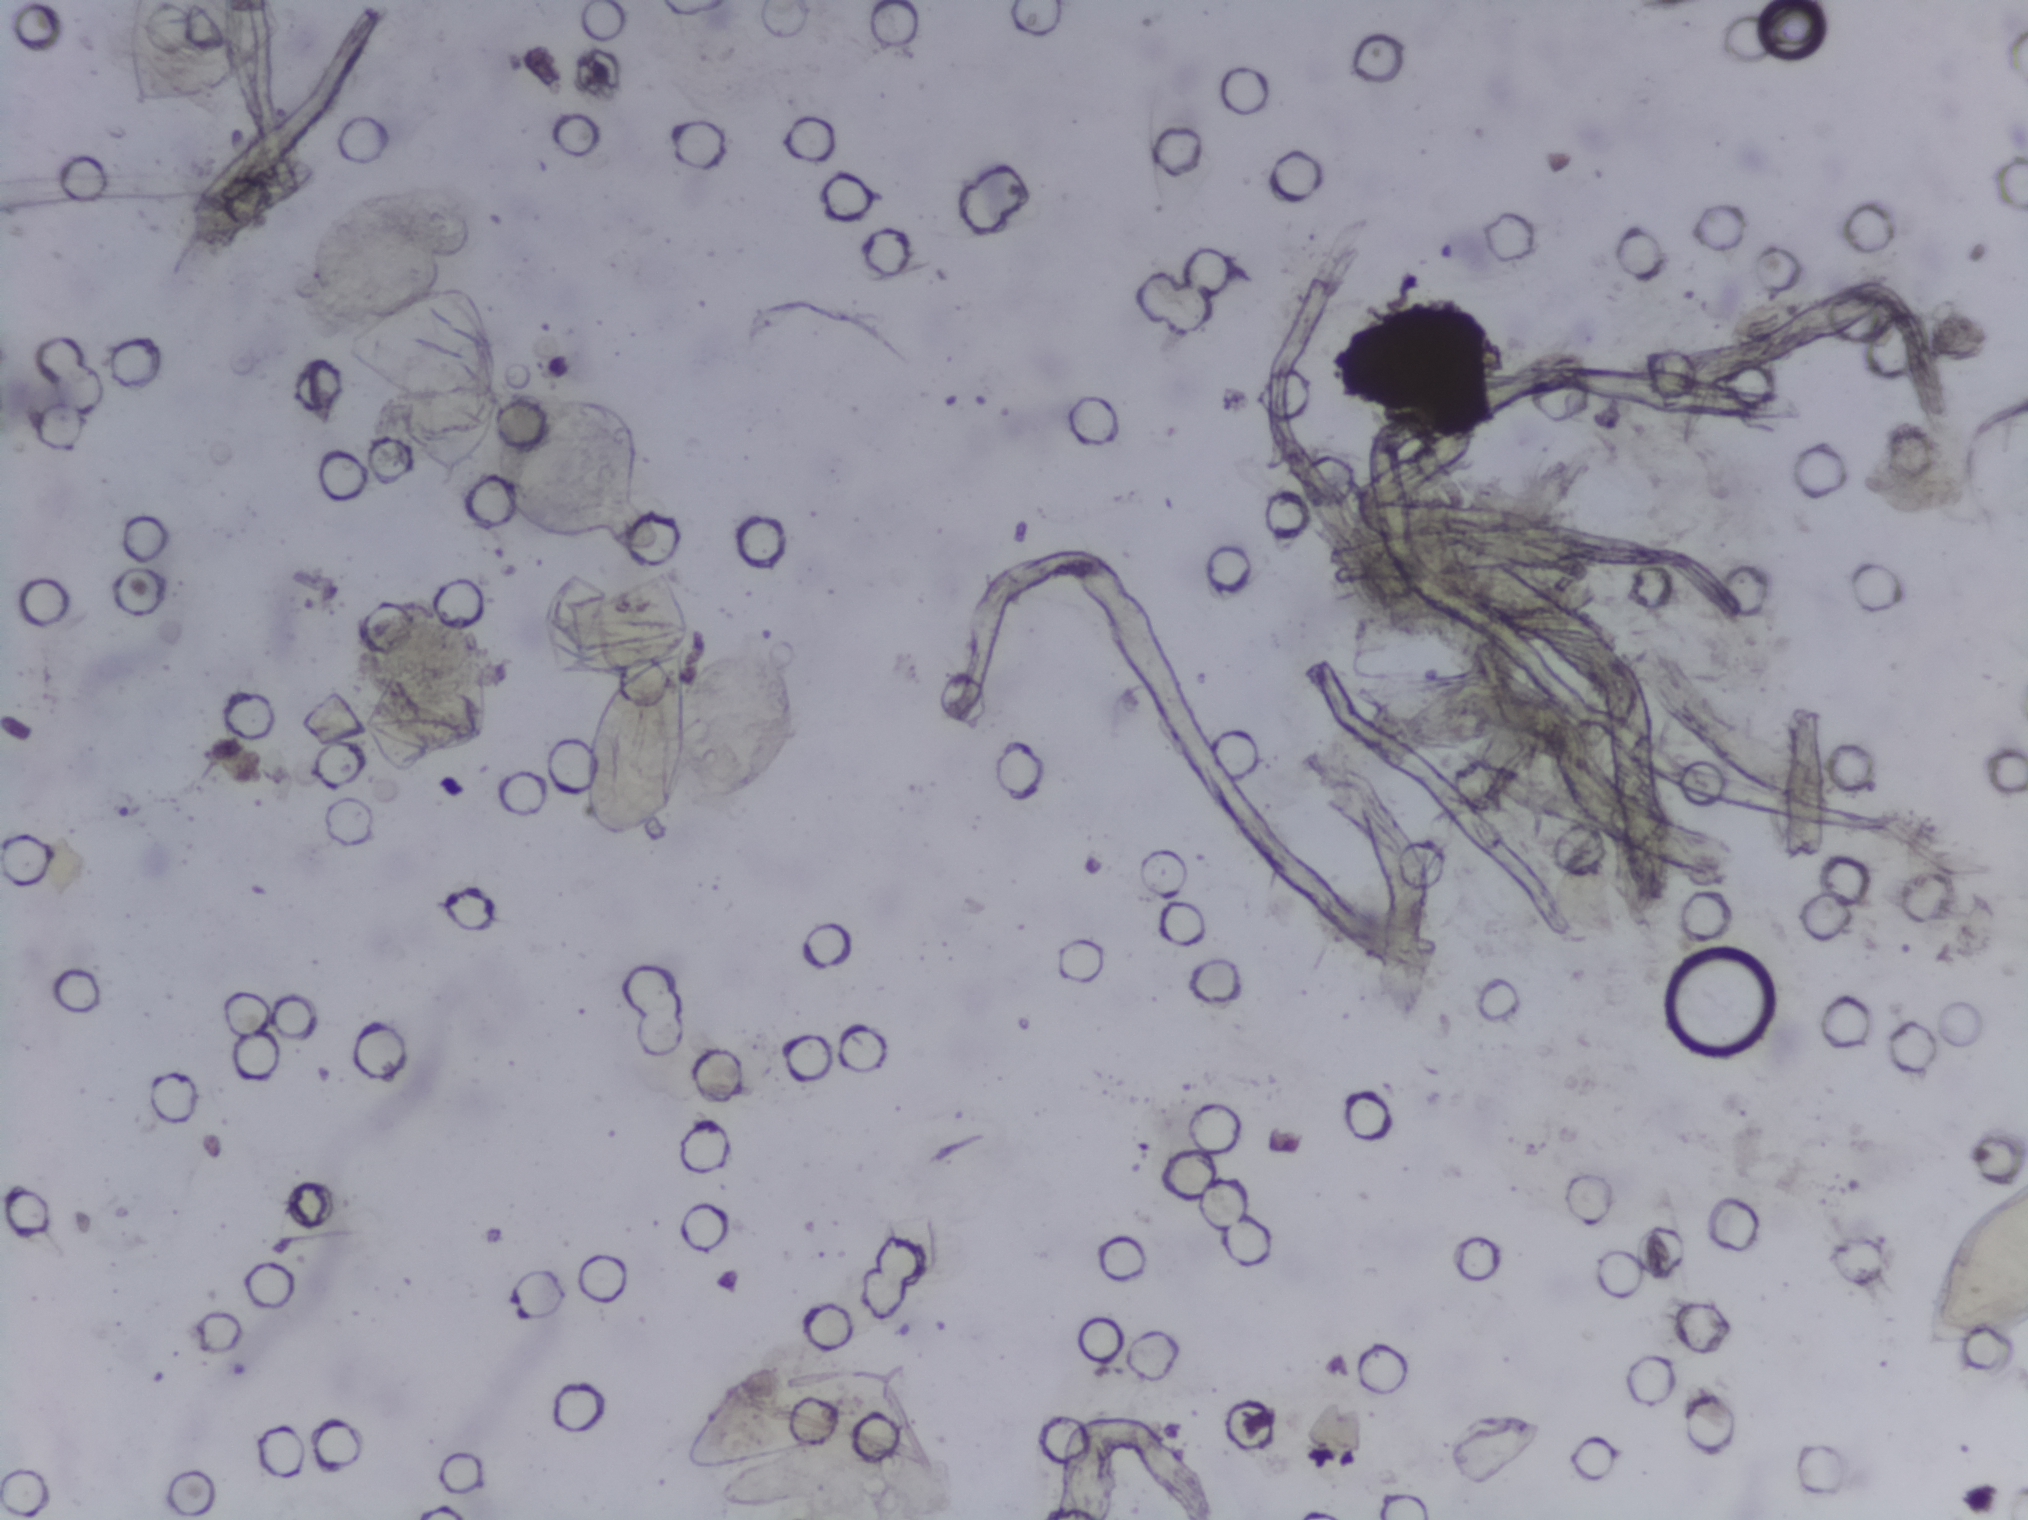
One field of view of a urine filter membrane, 4× objective, 2028 × 1520 pixels.
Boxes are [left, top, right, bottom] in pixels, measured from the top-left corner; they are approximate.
Schistosoma eggs are outlined in the expert annotation at [580, 646, 690, 840] and [1918, 1176, 2027, 1352] (reaching the right edge of the frame) (left to right). An outlined area can hold more than one egg.